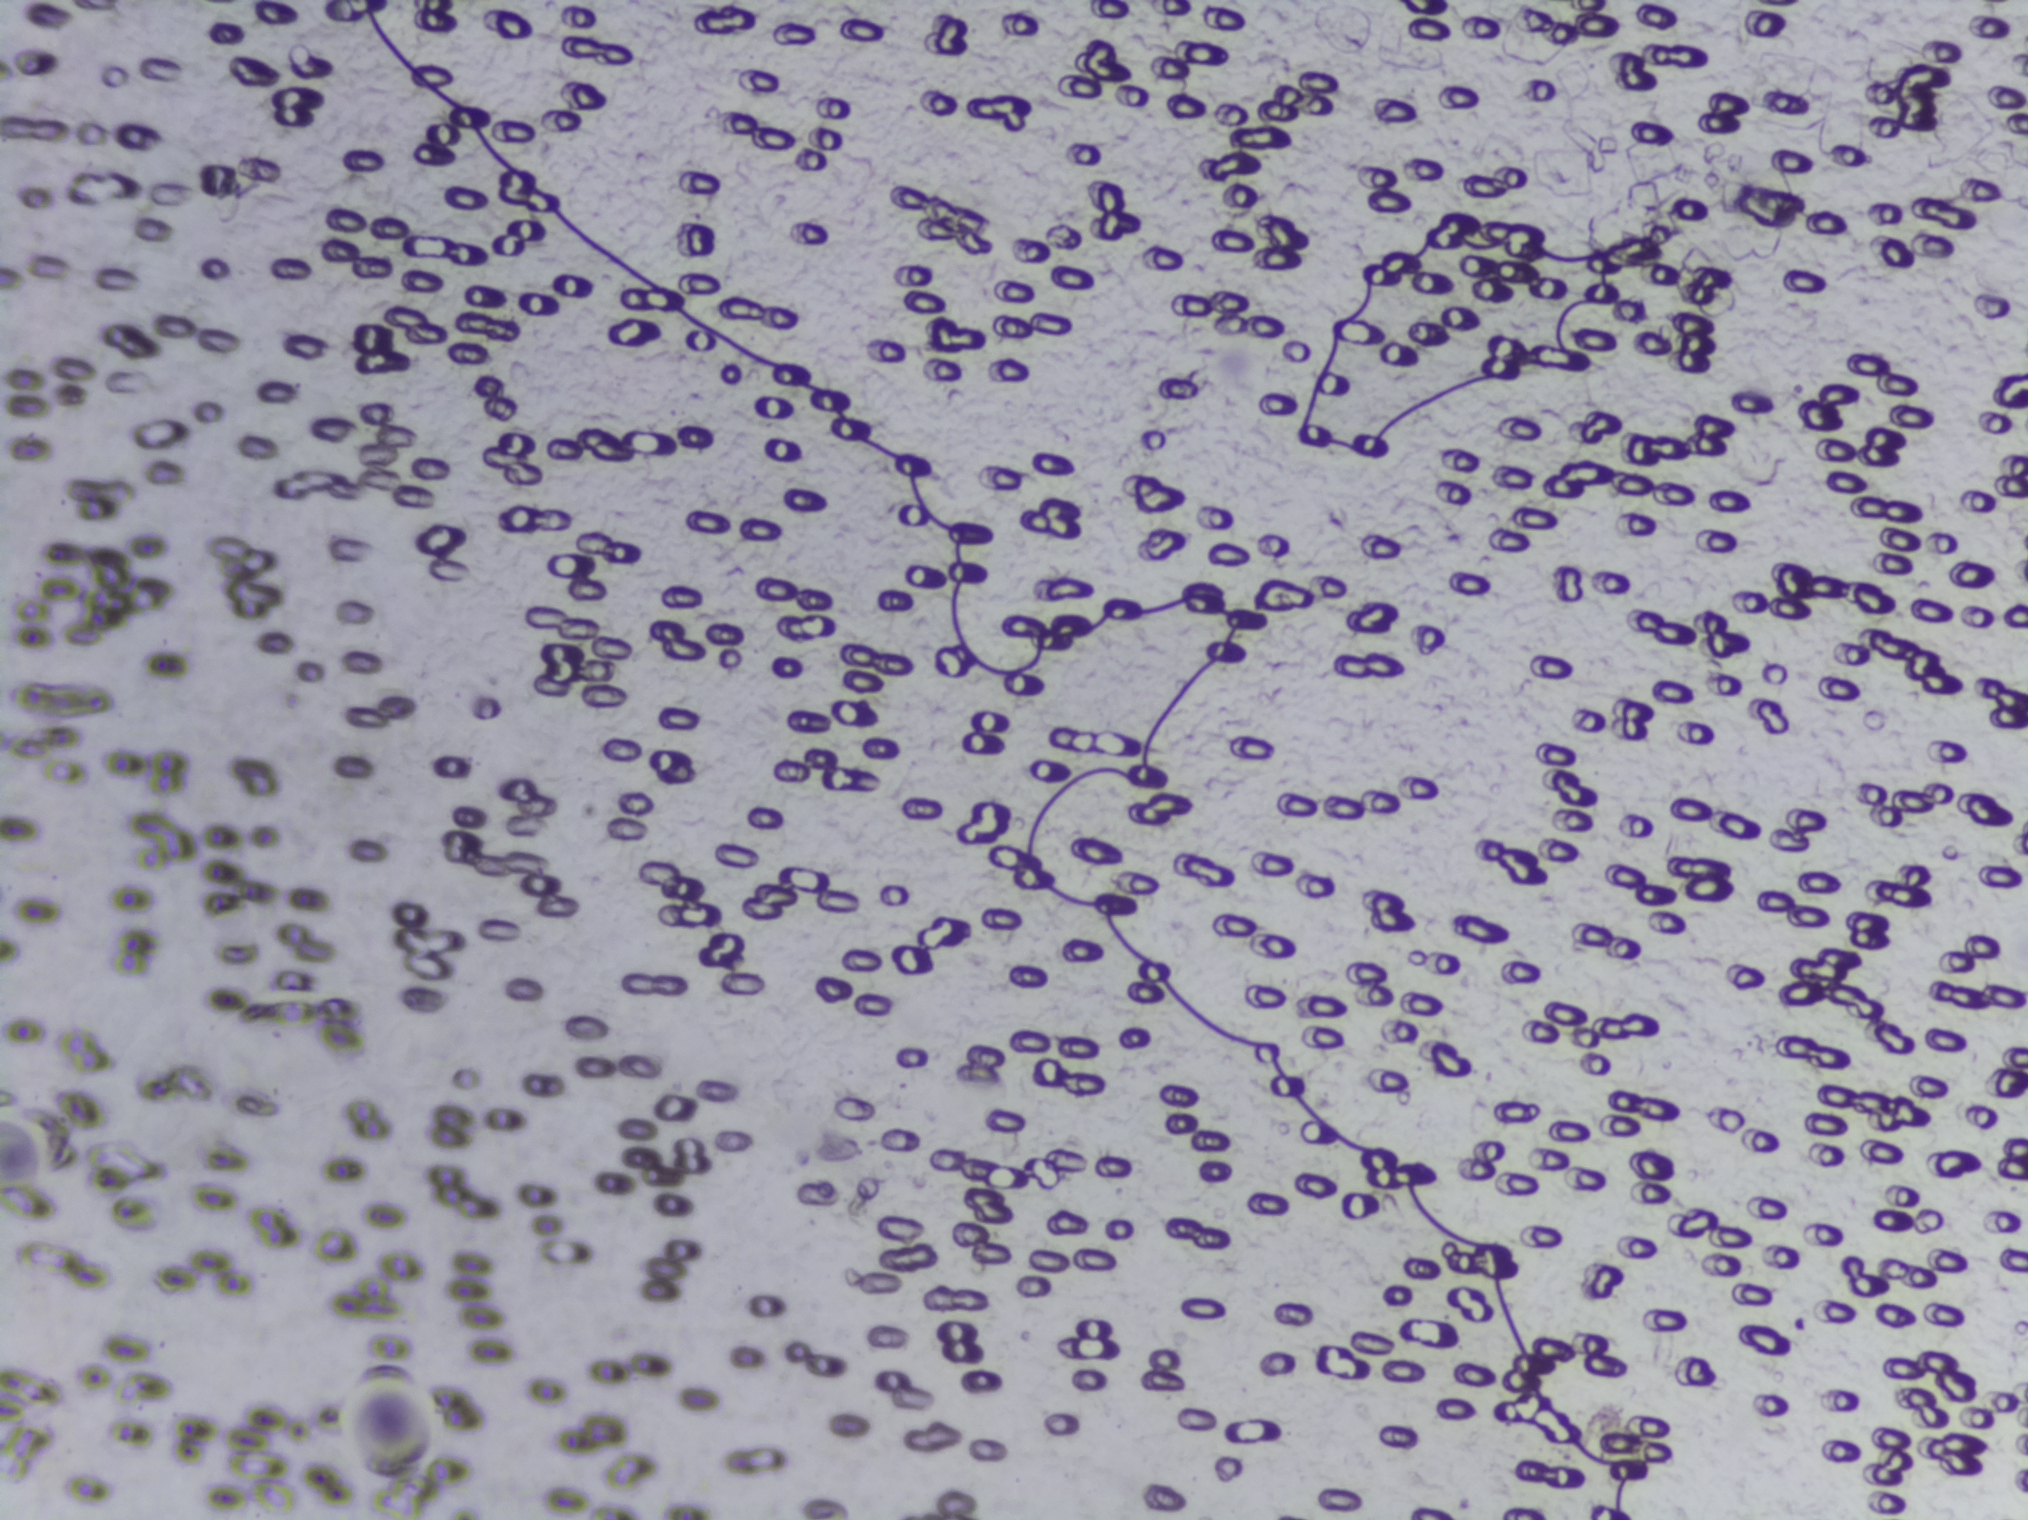
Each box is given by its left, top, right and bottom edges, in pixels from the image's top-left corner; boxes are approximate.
Schistosoma eggs: none outlined.
Photograph from an automated digital microscope: urine filter membrane, 4× objective. The field of view is about 1.5 mm × 1.1 mm.